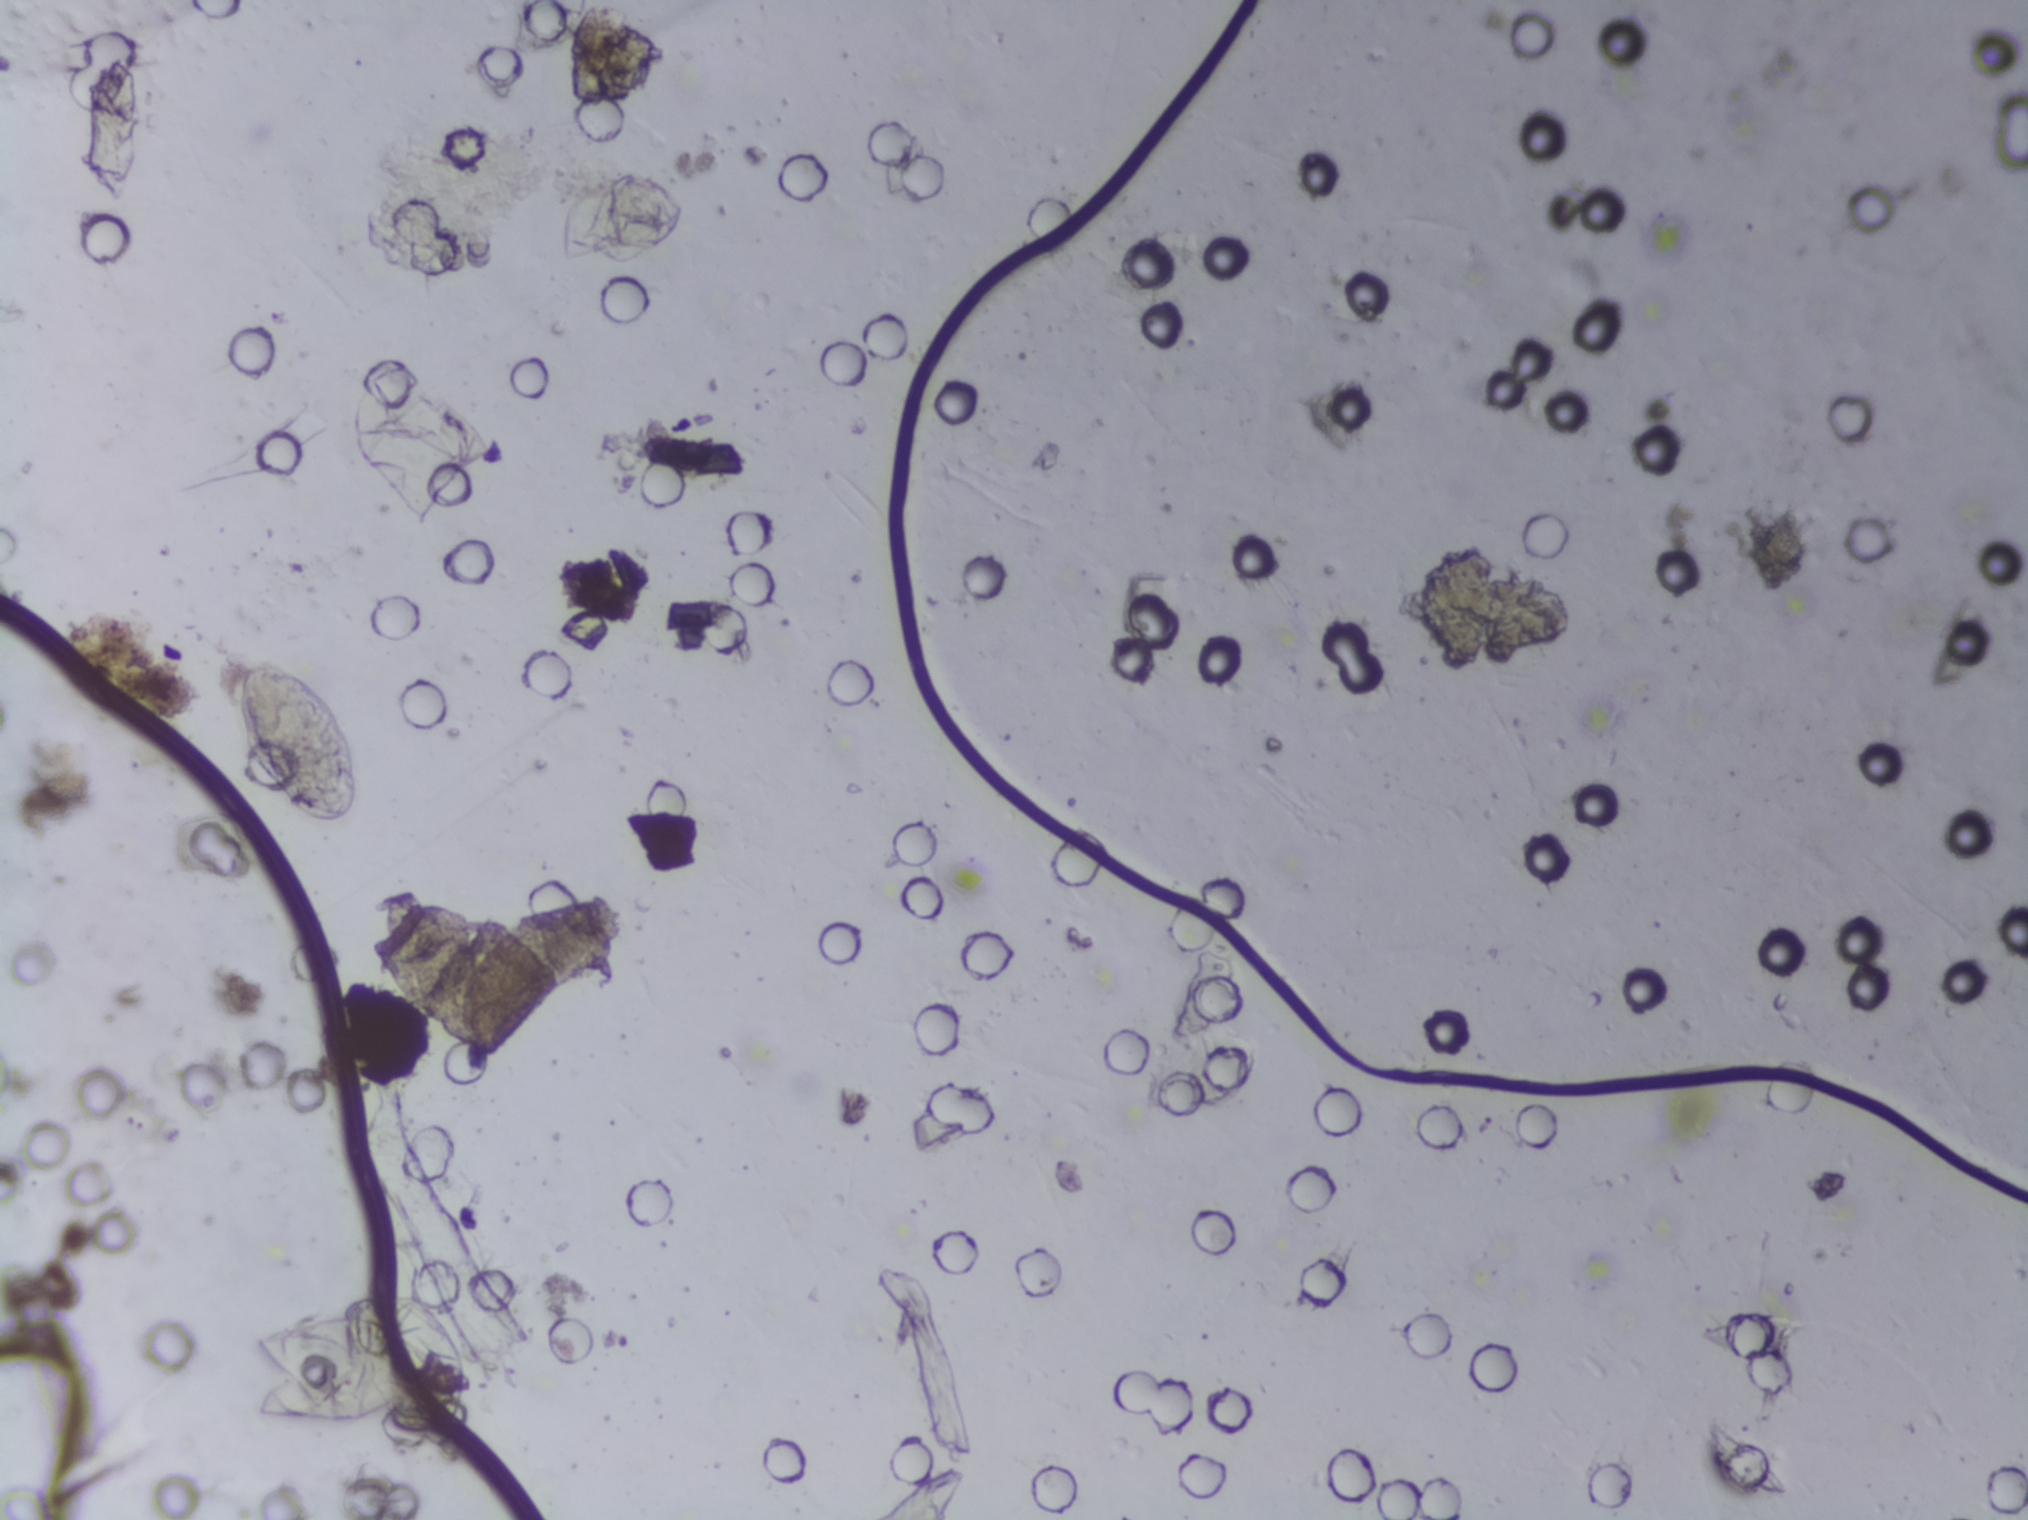
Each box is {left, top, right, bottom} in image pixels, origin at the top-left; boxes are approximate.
Schistosoma eggs are outlined in two areas of this image, listed from left to right: {229, 661, 356, 826} and {349, 1280, 473, 1464}. Eggs that touch can end up inside the same outlined area.
Urine filter membrane photographed through a 4× microscope objective. Field of view: about 1.5 mm wide and 1.1 mm high.